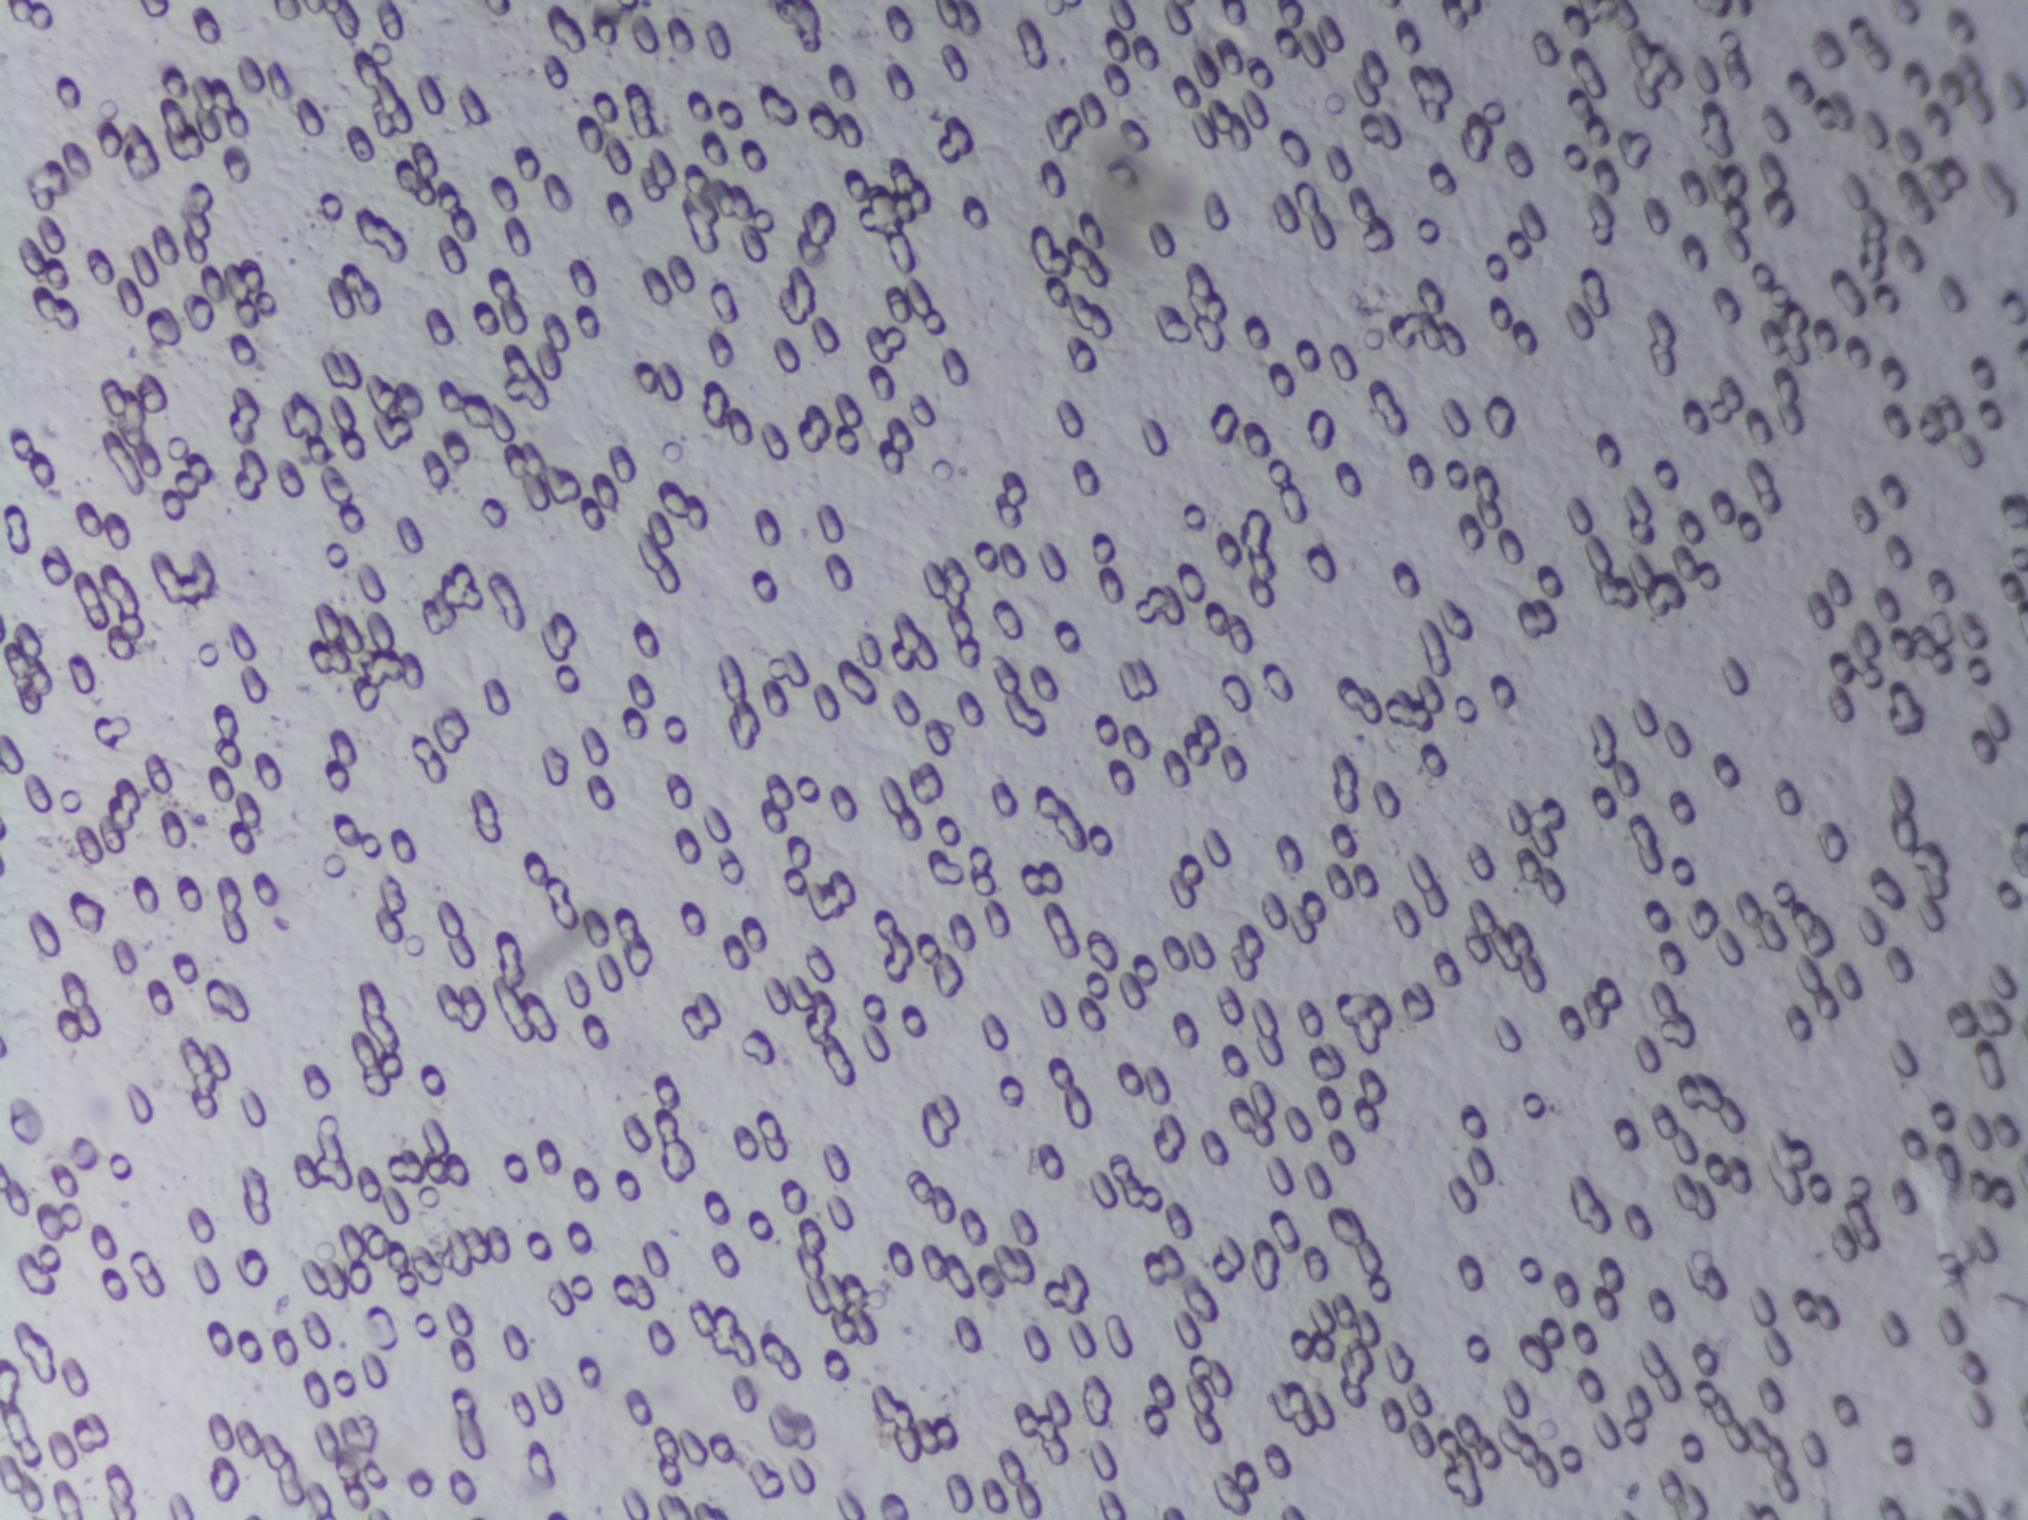
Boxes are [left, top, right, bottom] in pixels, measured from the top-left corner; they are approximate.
No Schistosoma egg is outlined in this image's expert annotation.
Urine filtration membrane under a 4× objective, photographed by an automated digital microscope. The image covers about 1.5 × 1.1 mm of the membrane.